Urine filtration membrane under a 4× objective, photographed by an automated digital microscope. The field of view is about 1.5 mm × 1.1 mm.
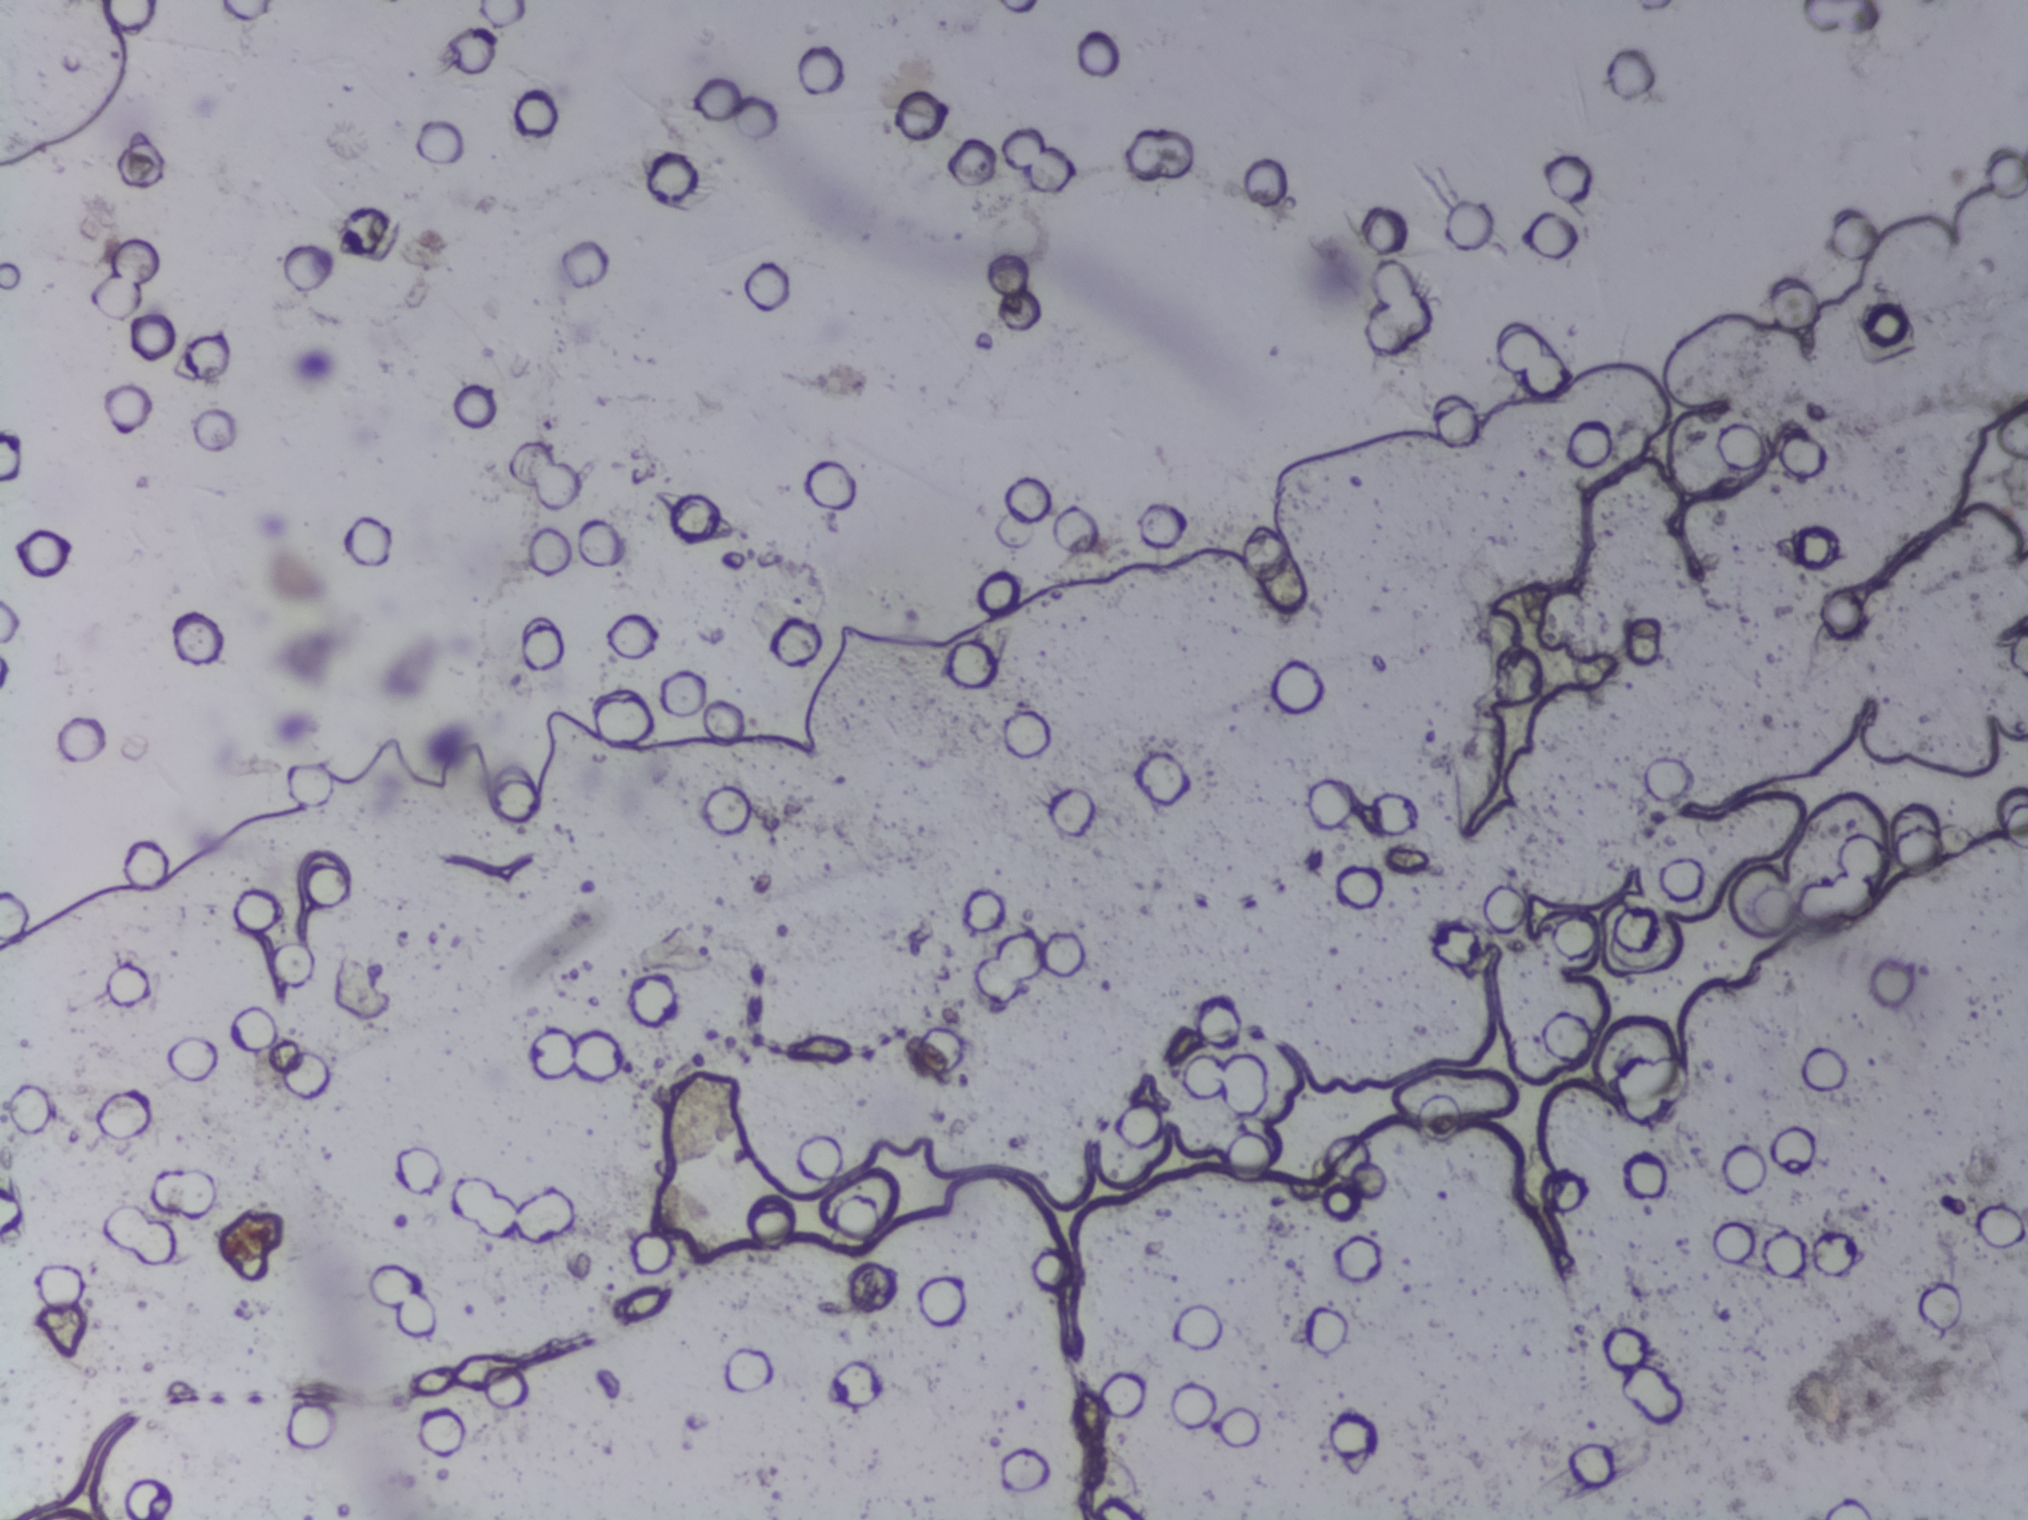
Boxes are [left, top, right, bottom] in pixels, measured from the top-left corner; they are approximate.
The expert annotation marks no Schistosoma egg in this field of view.